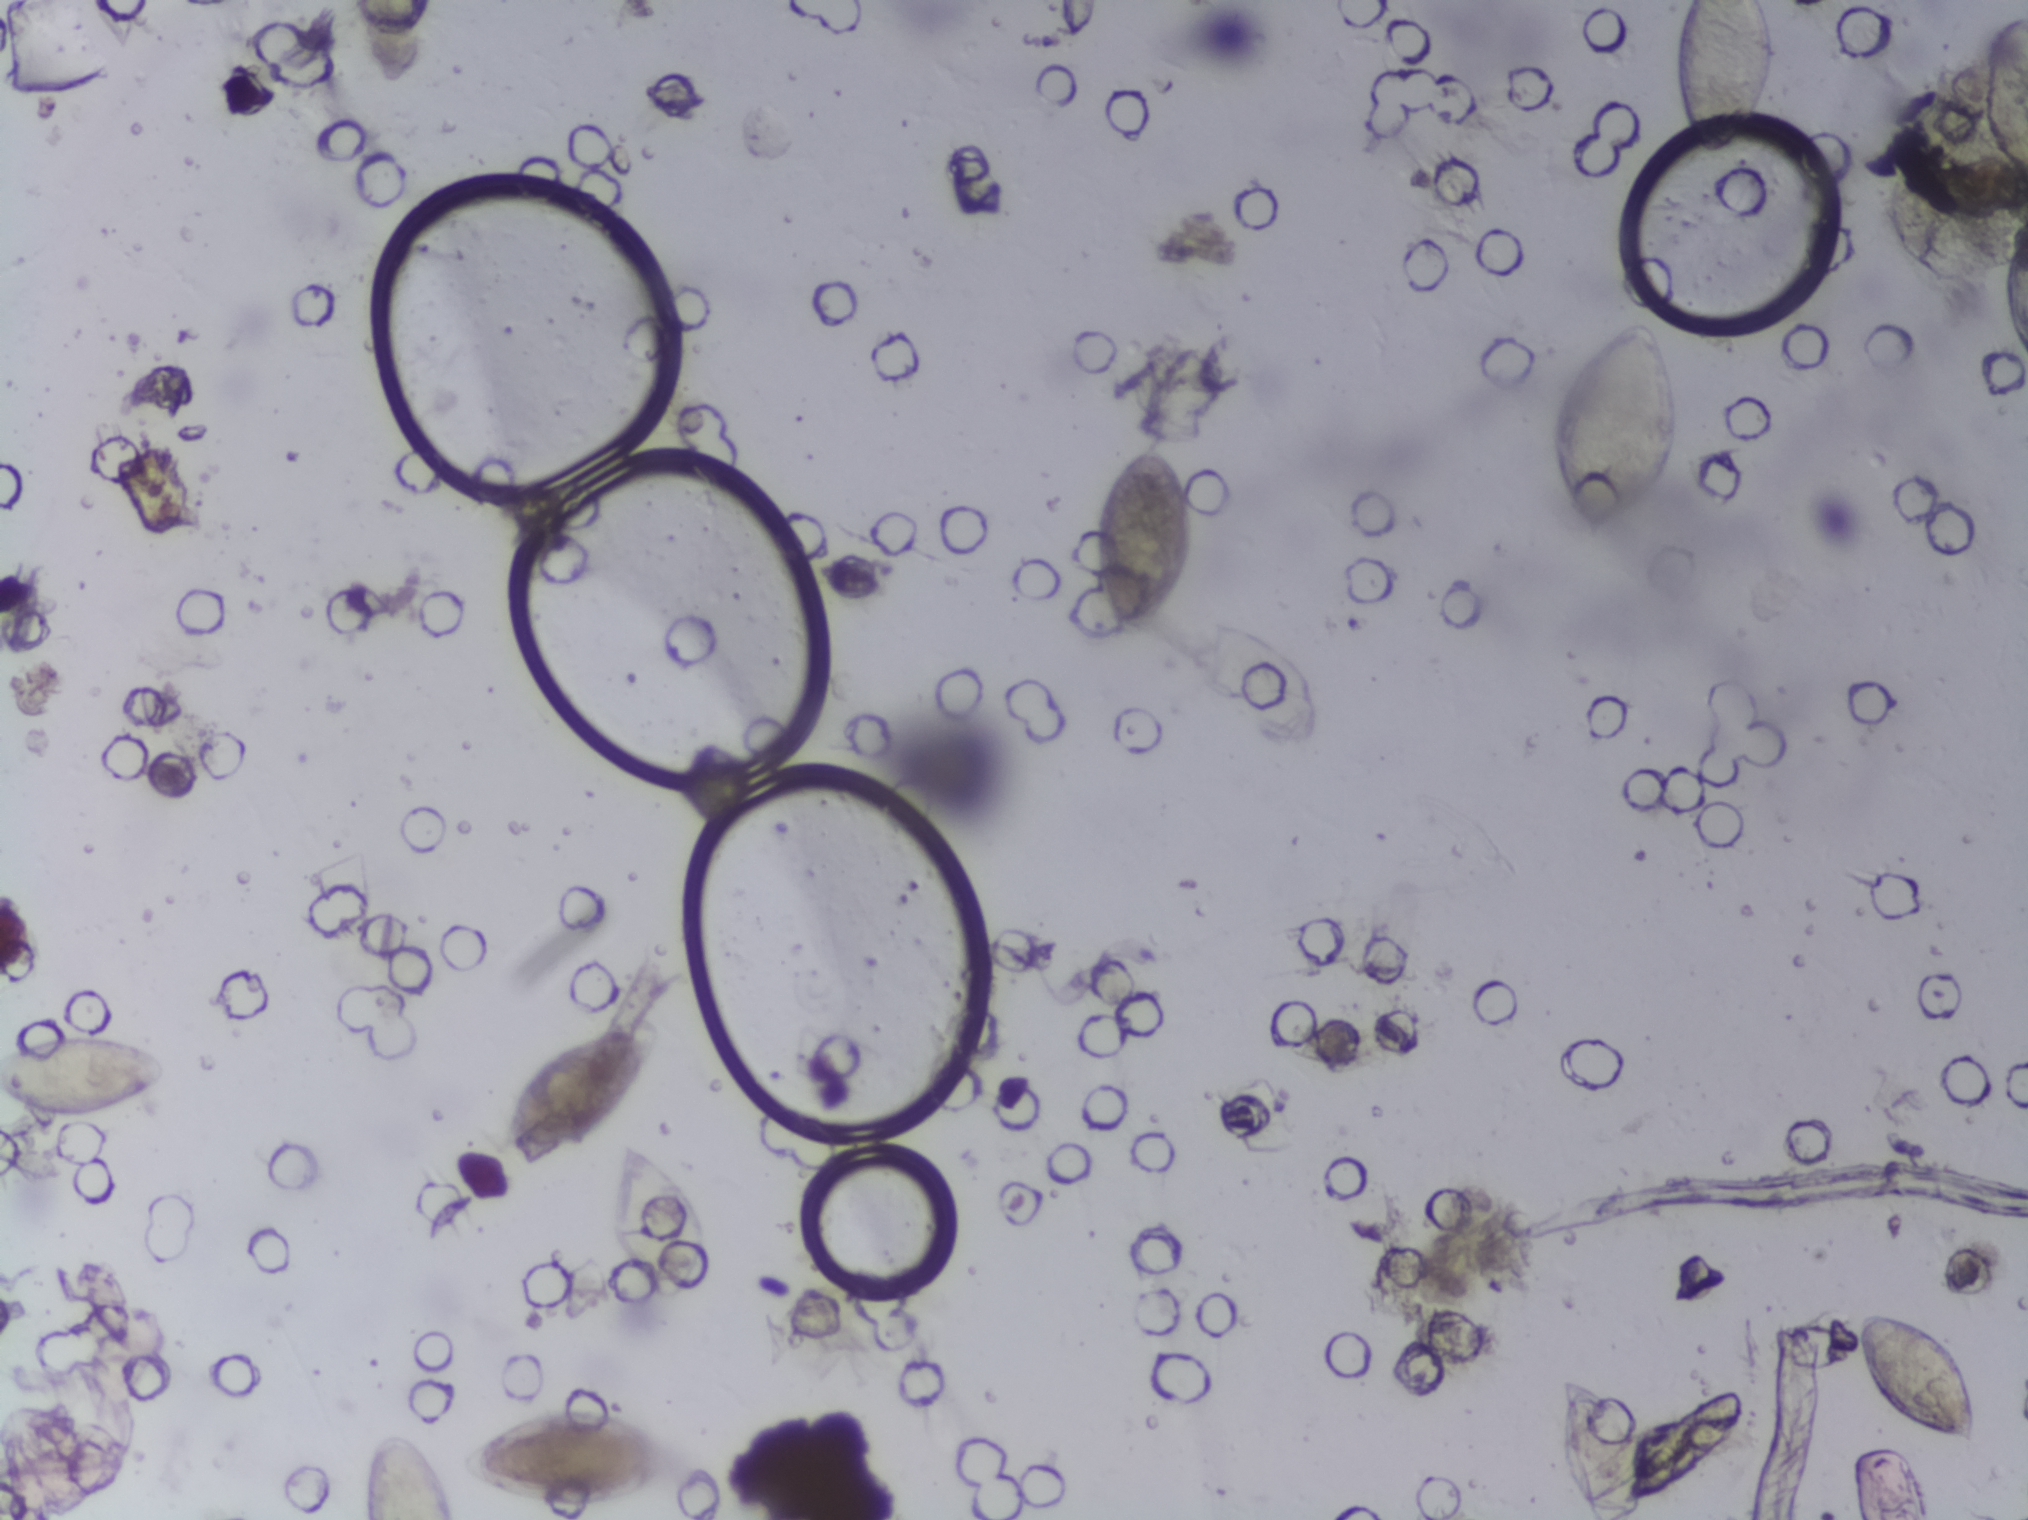
Microscope photograph (4× objective) of a membrane that a urine sample was filtered through.
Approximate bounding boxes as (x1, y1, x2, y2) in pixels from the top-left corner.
Schistosoma eggs, outlined areas: (0, 1029, 171, 1122) (reaching the left edge of the frame); (363, 1433, 450, 1519) (reaching the bottom edge of the frame); (461, 1404, 691, 1511); (487, 1013, 662, 1156); (604, 1139, 705, 1304); (1090, 436, 1196, 635); (1542, 318, 1681, 547); (1556, 1371, 1744, 1519) (reaching the bottom edge of the frame); (1670, 0, 1777, 164) (reaching the top edge of the frame); (1853, 1312, 1980, 1446); (1970, 11, 2027, 184) (reaching the right edge of the frame). A single outlined area may contain several eggs. A marked egg may occasionally be S. mansoni rather than S. haematobium.